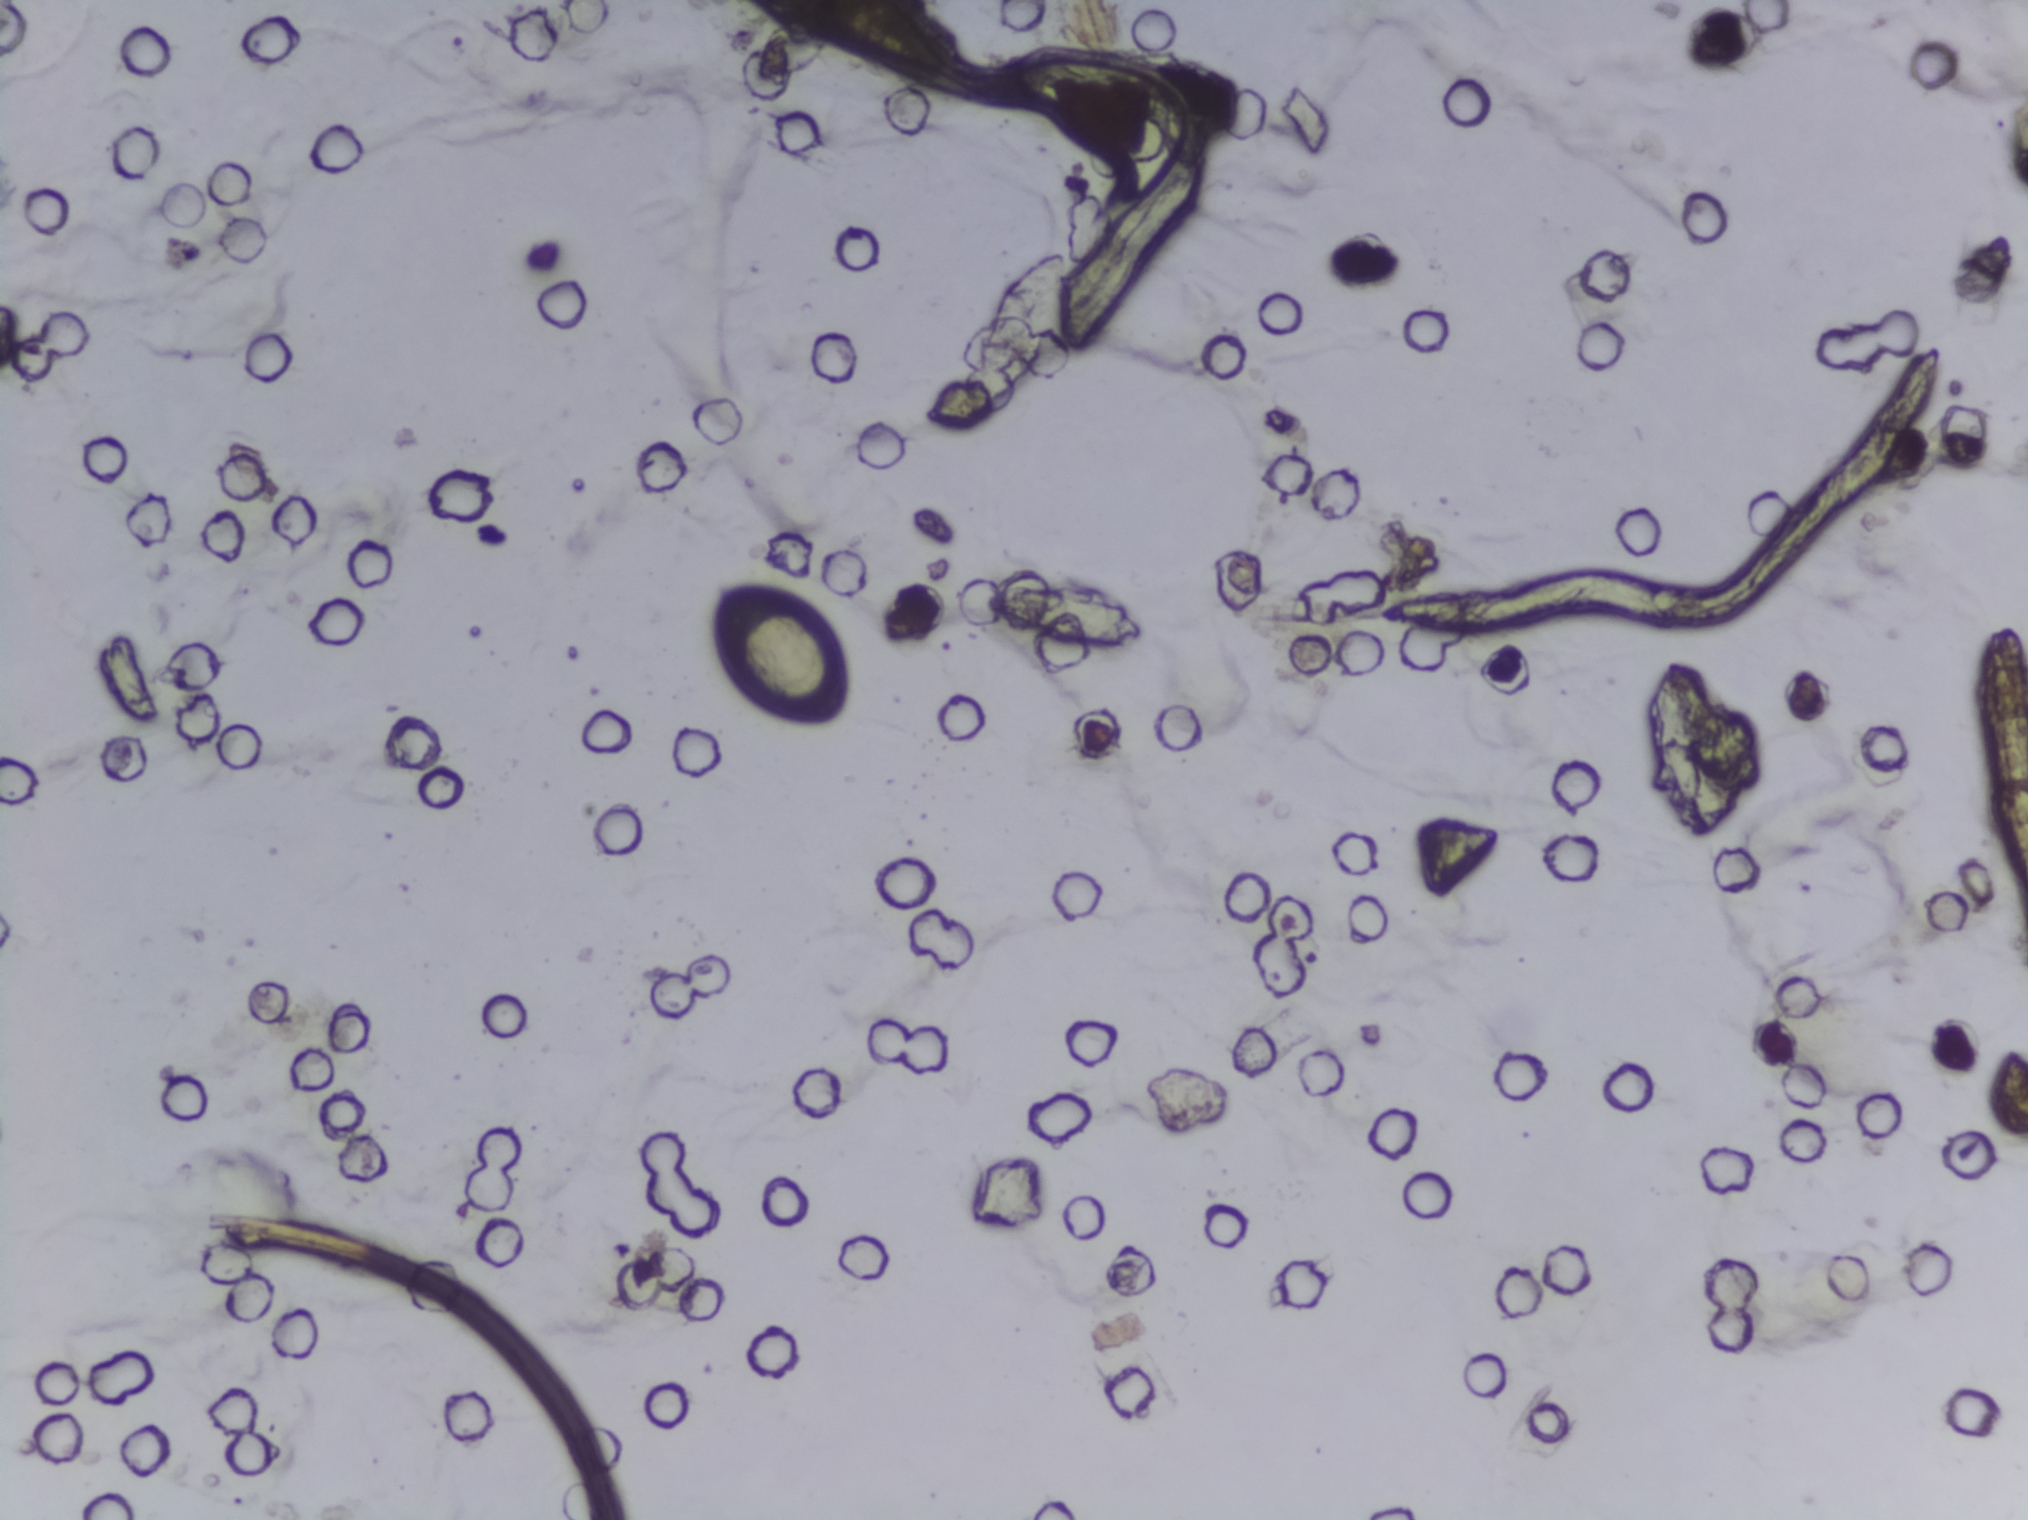
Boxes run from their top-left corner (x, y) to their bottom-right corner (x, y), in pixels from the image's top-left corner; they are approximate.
One area of this image is outlined as Schistosoma eggs: (708, 581) to (851, 727). Eggs that touch can end up inside the same outlined area.
Photomicrograph of a urine filtration membrane, 4× objective. The image covers about 1.5 × 1.1 mm of the membrane.